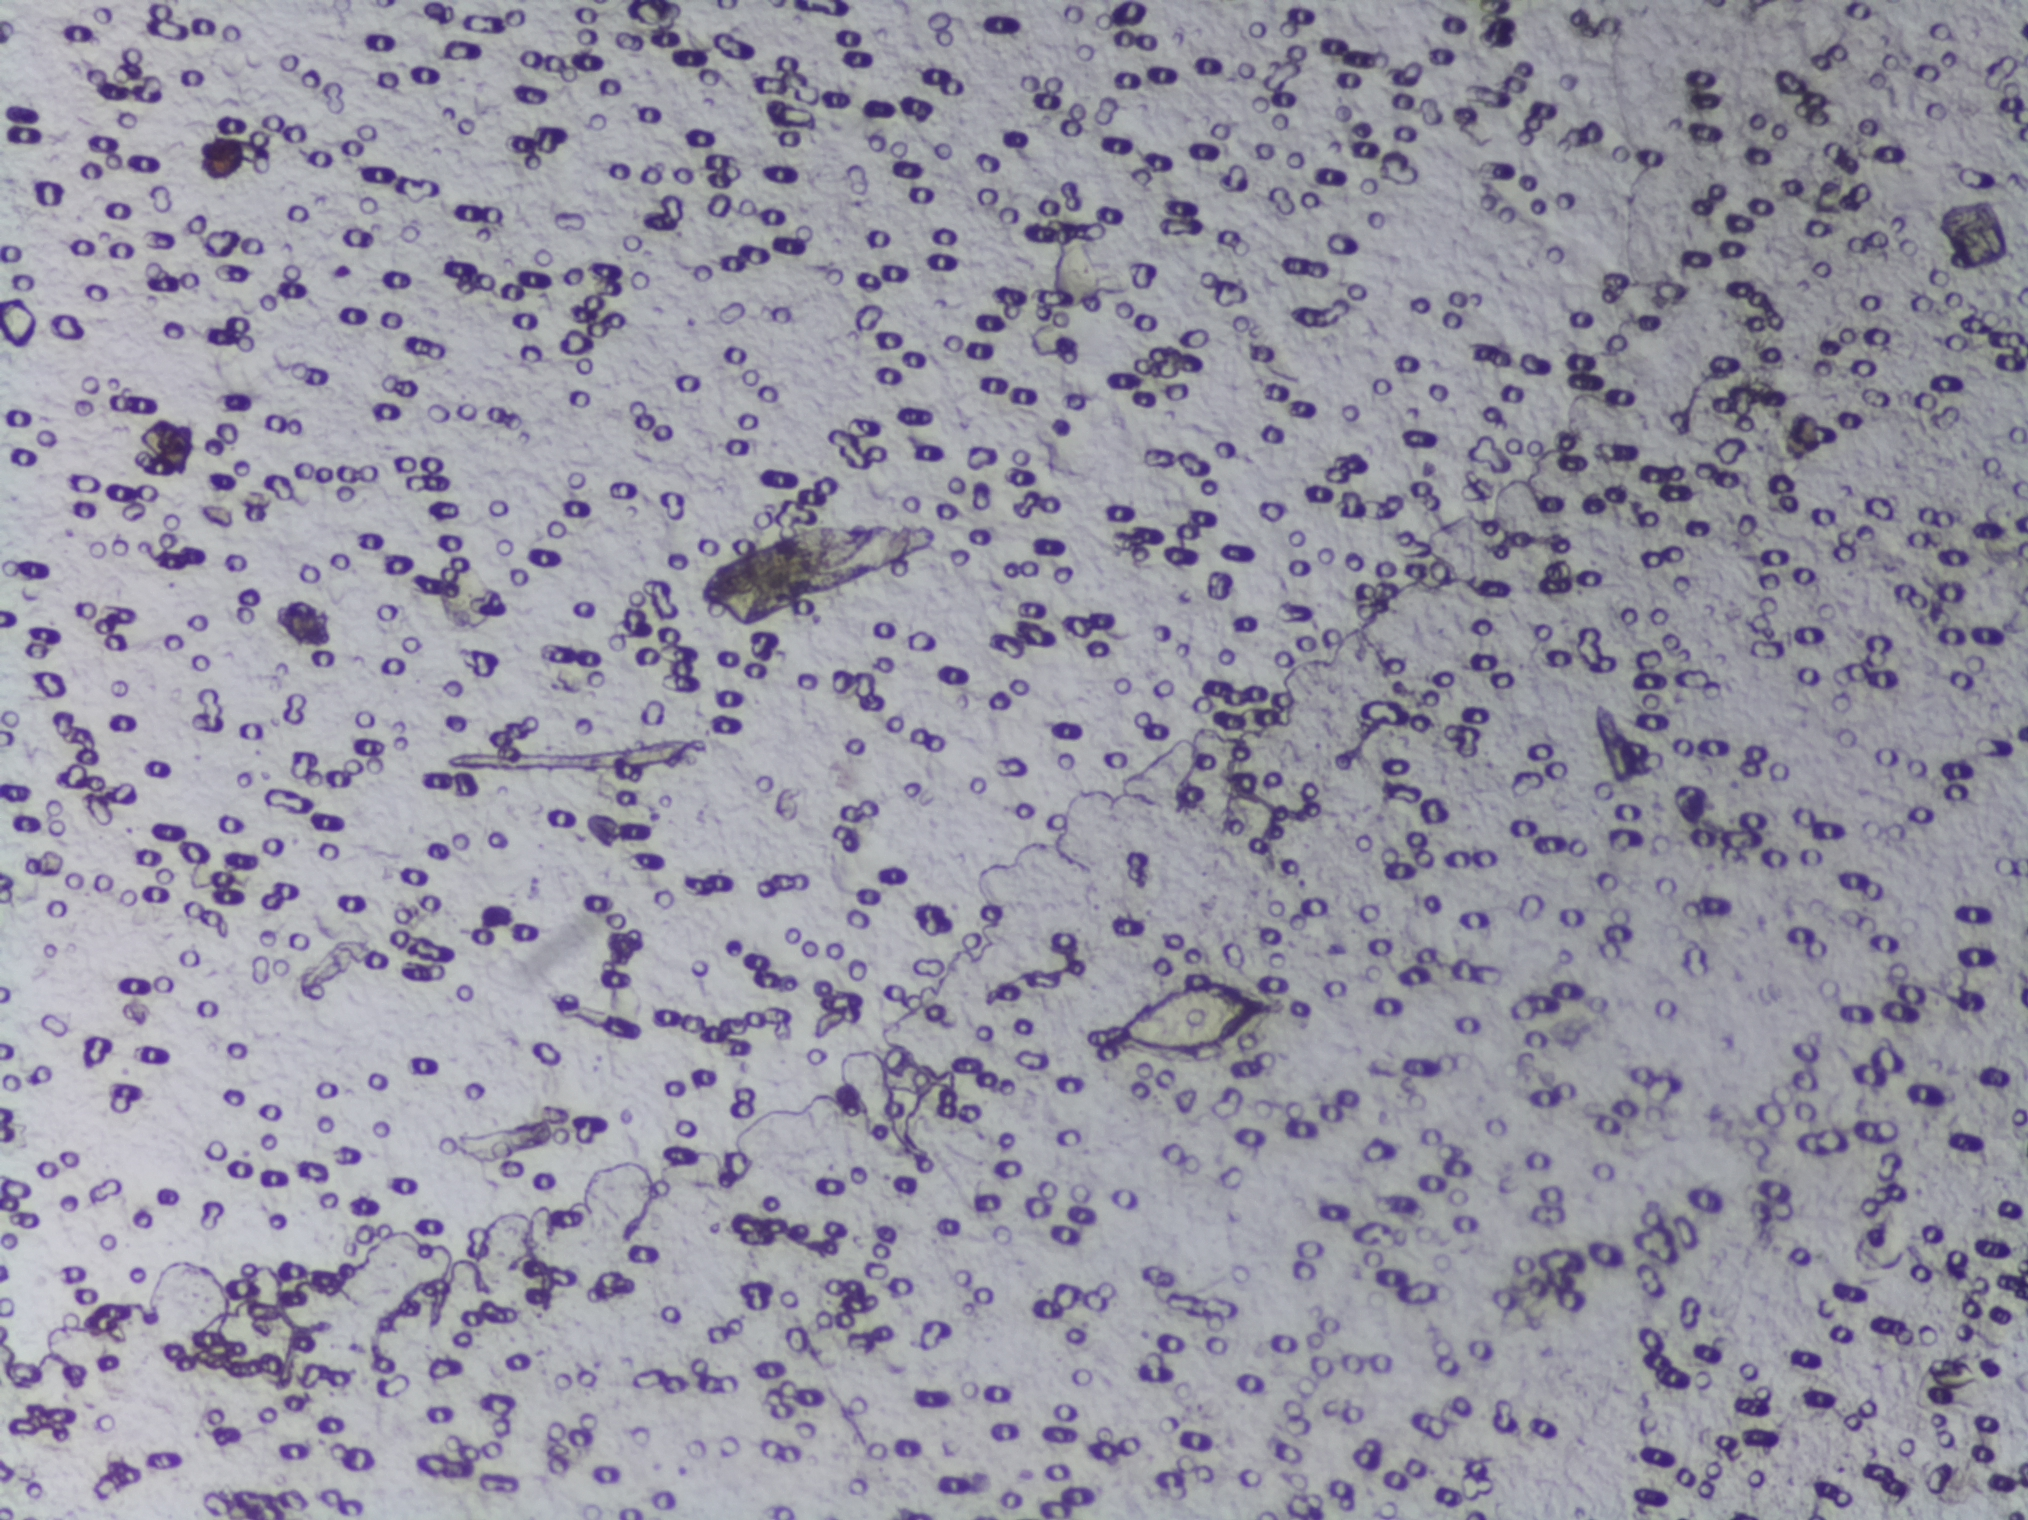
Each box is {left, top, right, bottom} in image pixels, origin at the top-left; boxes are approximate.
Areas outlined as Schistosoma eggs: {1109, 978, 1279, 1059}. Eggs that touch can end up inside the same outlined area.
Urine filtration membrane under a 4× objective, photographed by an automated digital microscope.